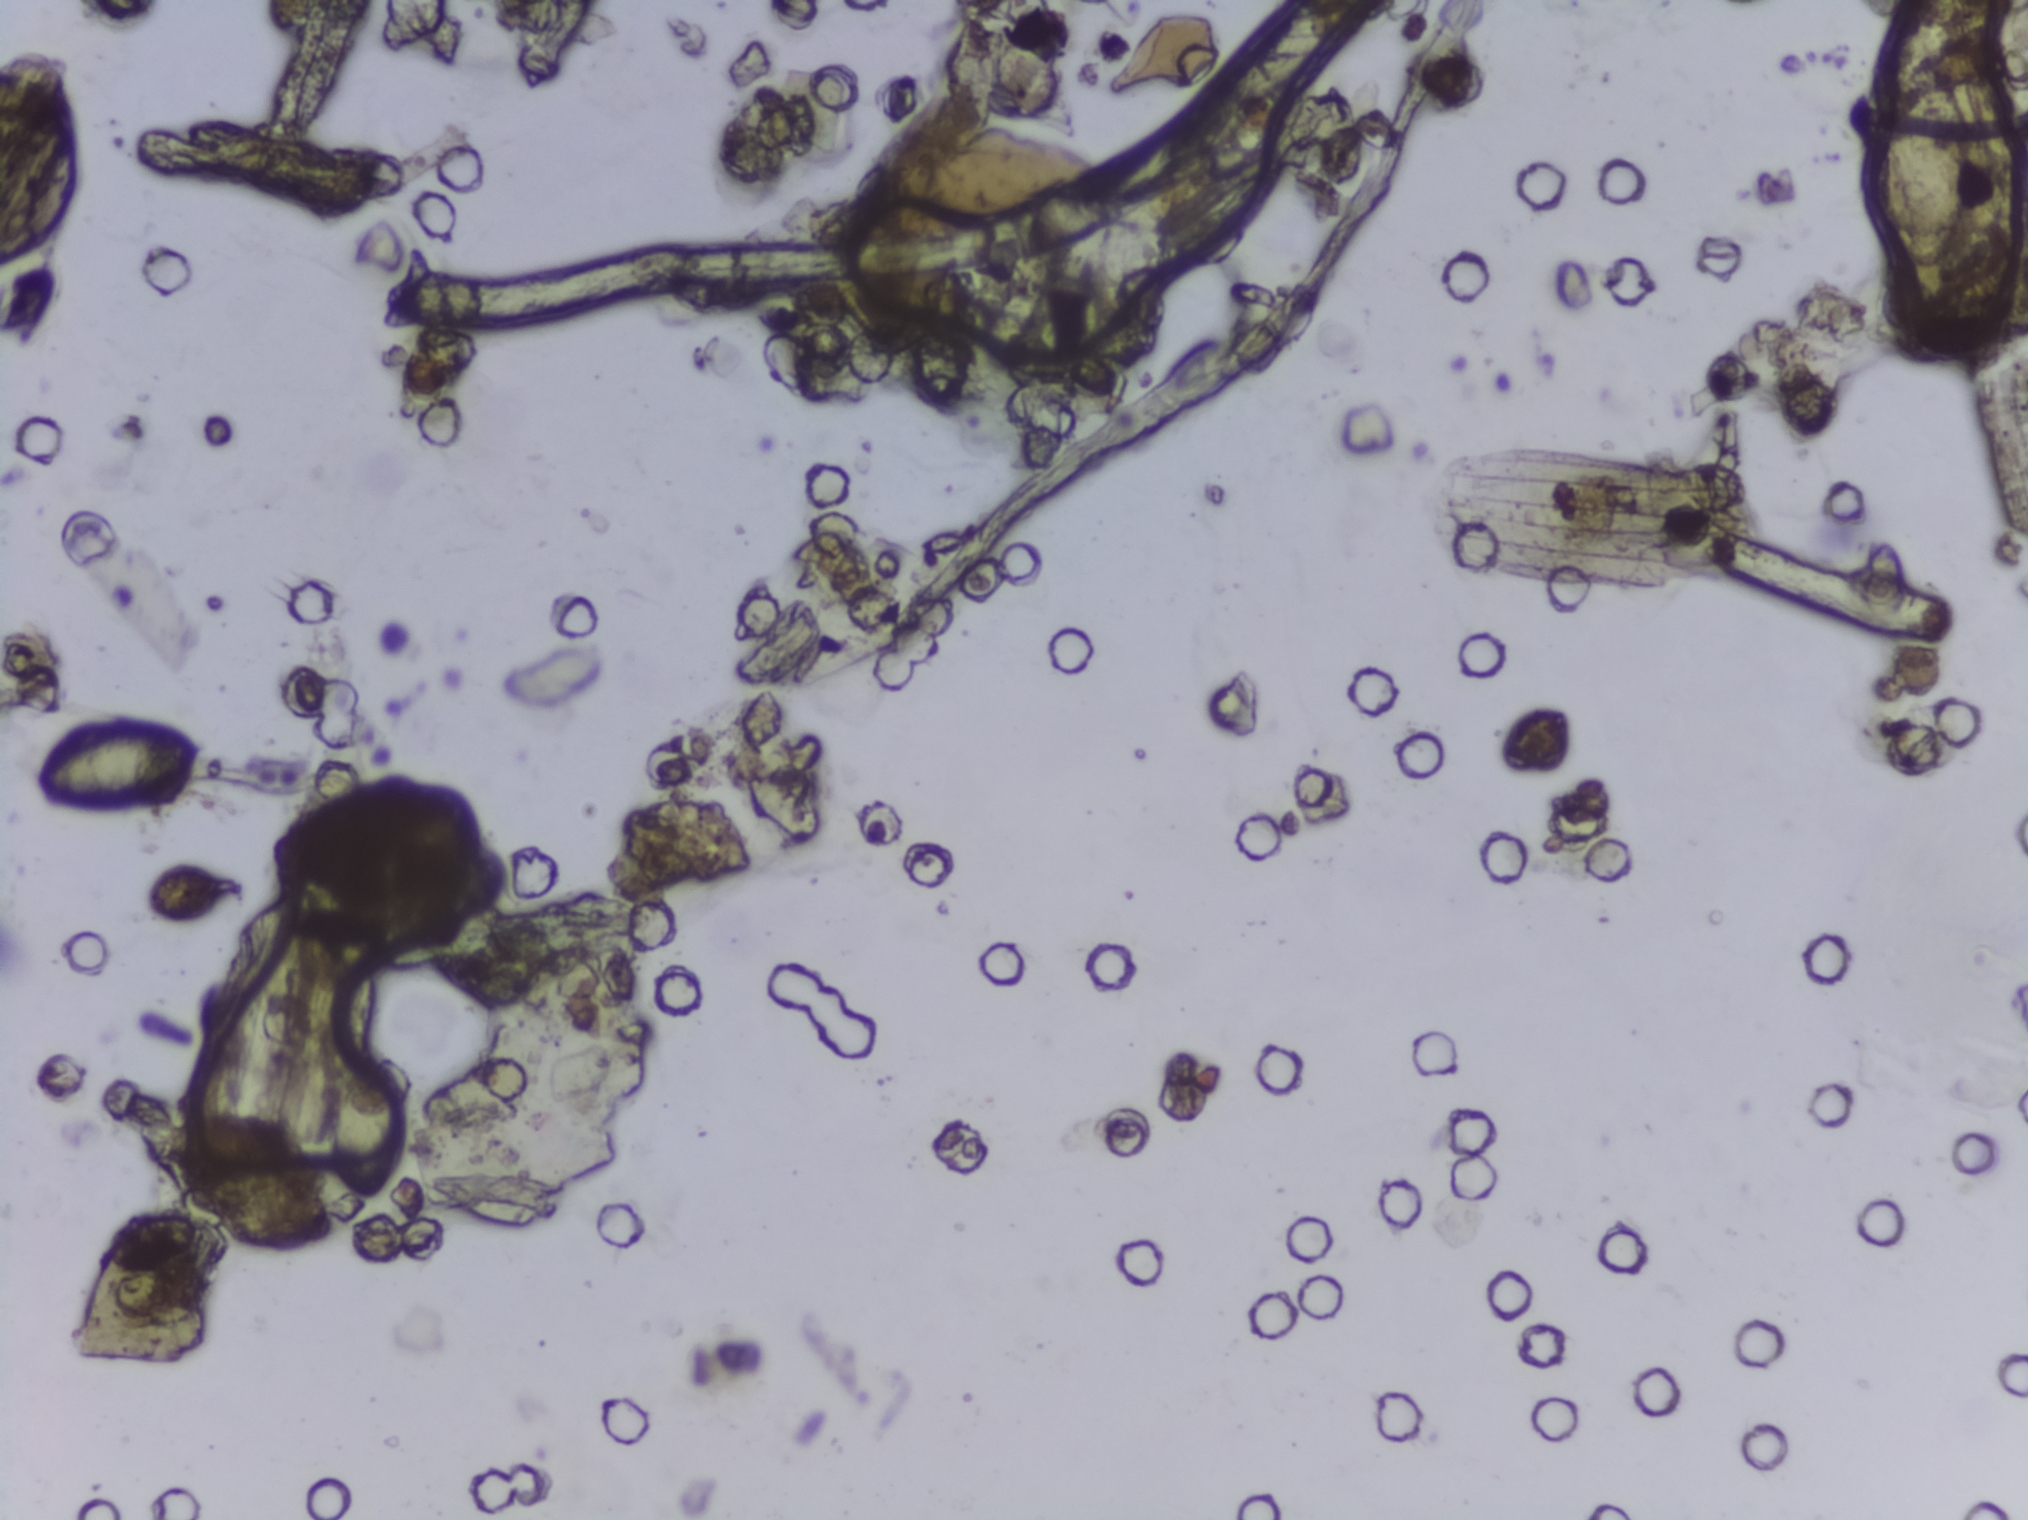
Photomicrograph of a urine filtration membrane, 4× objective.
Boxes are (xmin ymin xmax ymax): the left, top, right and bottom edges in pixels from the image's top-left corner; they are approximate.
Areas outlined as Schistosoma eggs: (xmin=19 ymin=706 xmax=229 ymax=824); (xmin=1838 ymin=46 xmax=1999 ymax=276). A single outlined area may contain several eggs.